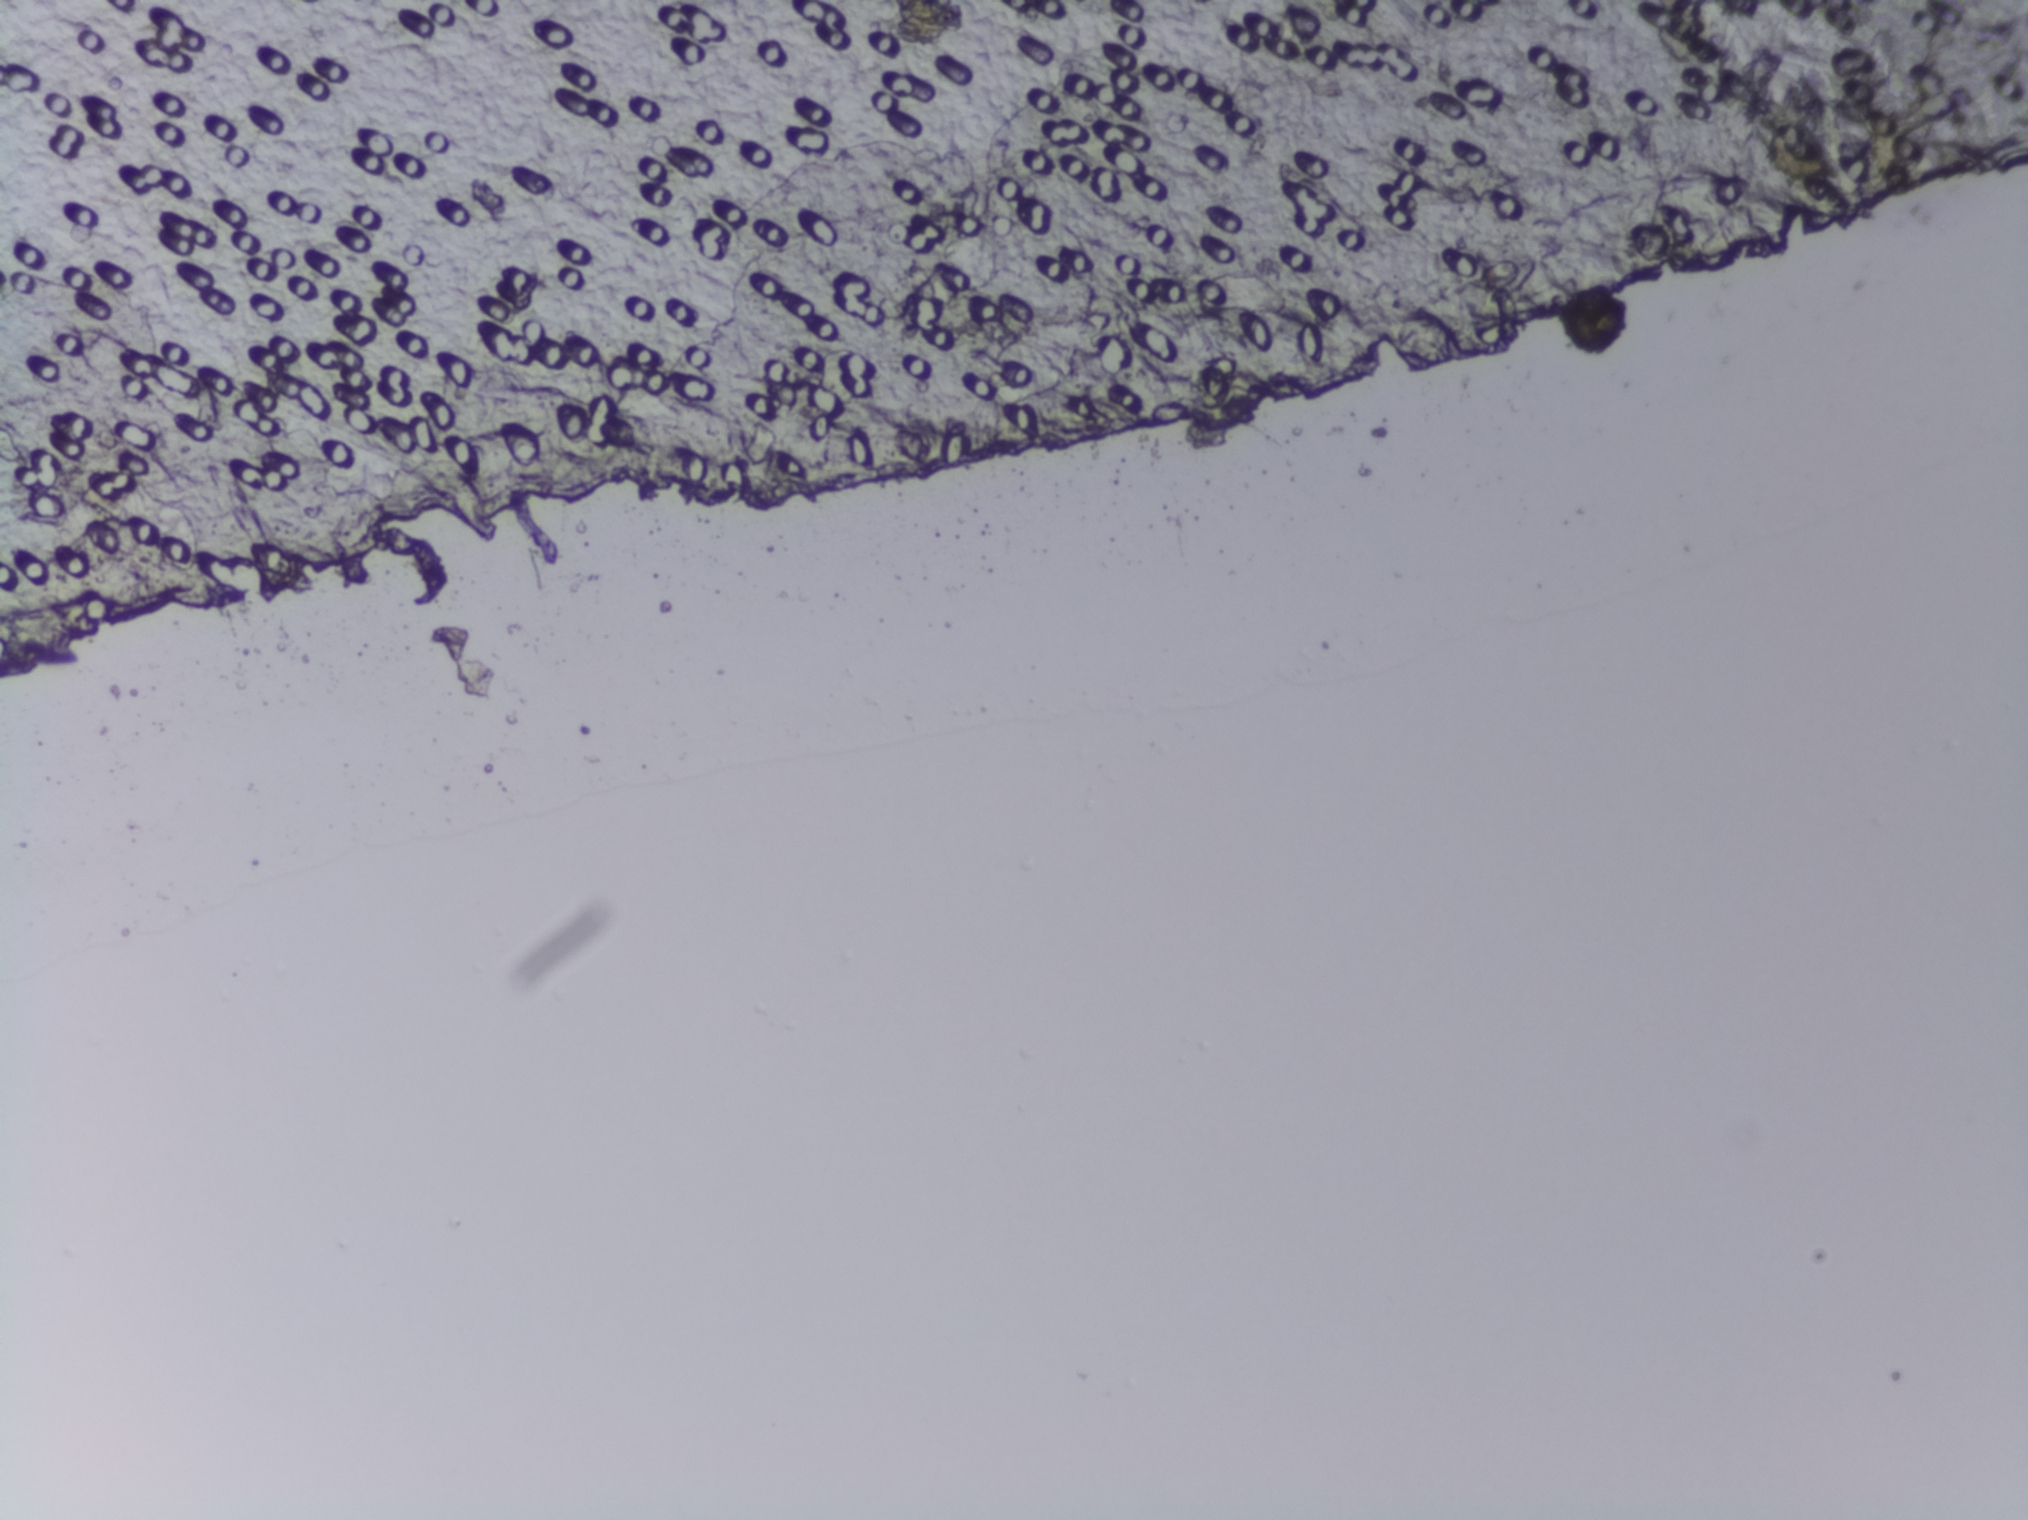
Photograph from an automated digital microscope: urine filter membrane, 4× objective.
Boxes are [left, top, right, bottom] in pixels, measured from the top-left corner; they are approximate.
No area of this image was outlined as a Schistosoma egg.